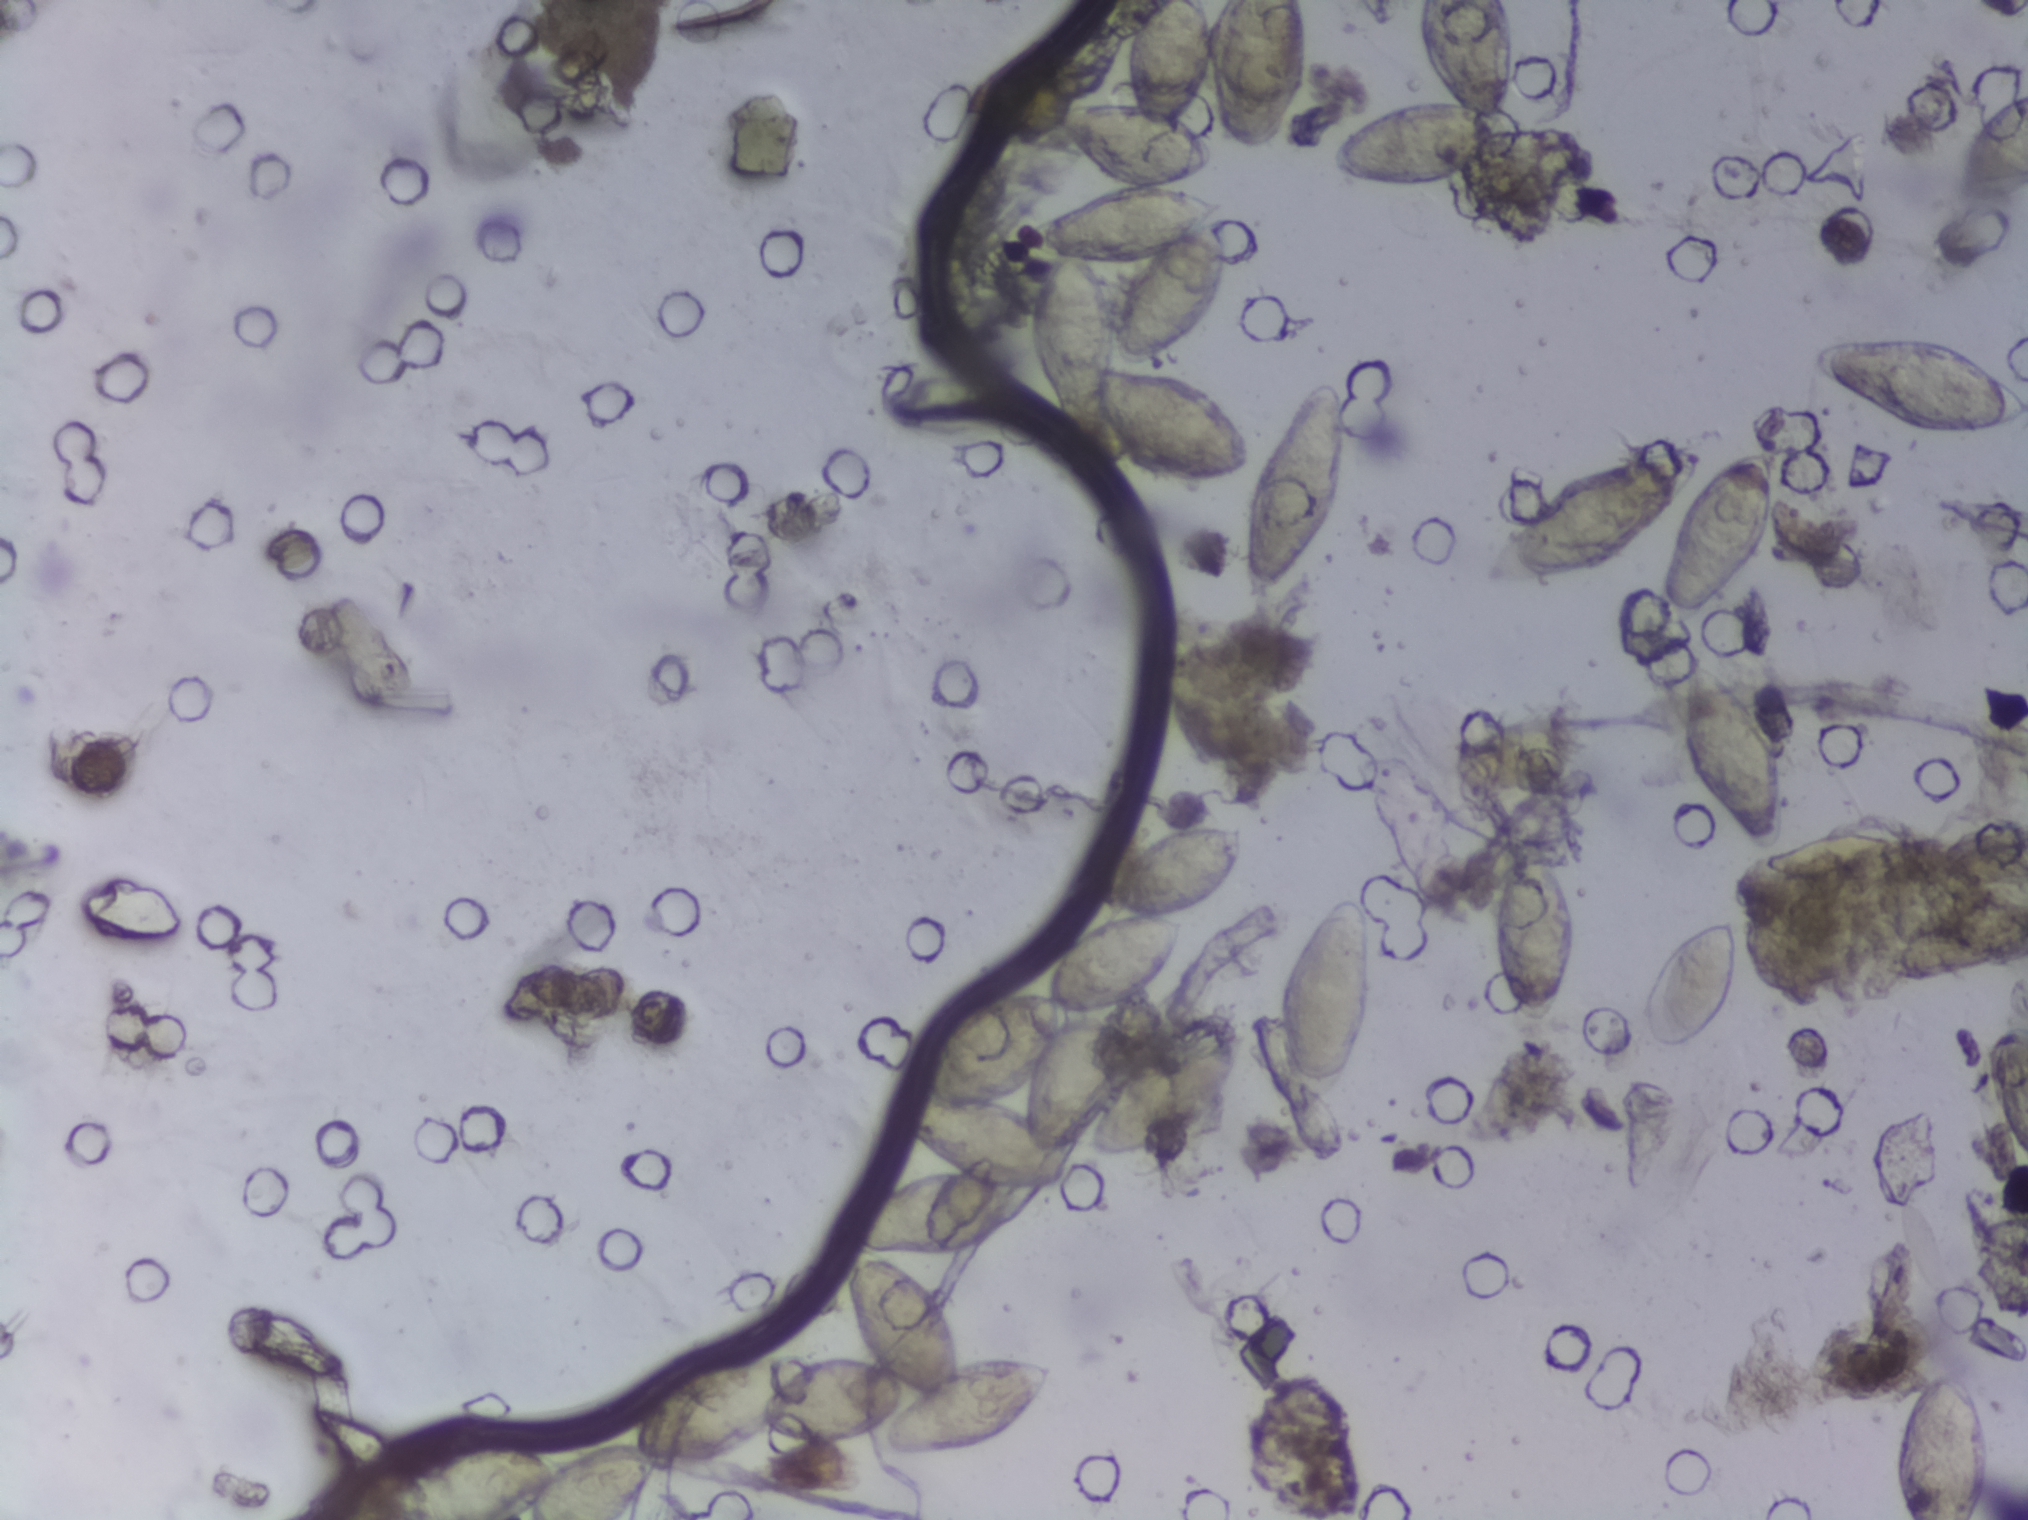
Photograph from an automated digital microscope: urine filter membrane, 4× objective.
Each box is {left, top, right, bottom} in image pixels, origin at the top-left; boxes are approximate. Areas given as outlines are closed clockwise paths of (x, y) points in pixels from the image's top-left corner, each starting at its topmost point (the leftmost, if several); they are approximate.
The expert annotation outlines Schistosoma eggs in 12 areas, left to right: outline (1219, 825), (1243, 834), (1236, 868), (1212, 897), (1181, 917), (1186, 930), (1179, 952), (1136, 997), (1138, 1041), (1179, 1013), (1241, 1006), (1236, 1070), (1217, 1102), (1169, 1145), (1122, 1159), (1088, 1155), (1079, 1137), (1061, 1150), (1072, 1166), (1072, 1184), (1048, 1190), (1016, 1229), (969, 1249), (899, 1256), (944, 1296), (961, 1360), (1024, 1354), (1056, 1366), (1044, 1401), (1019, 1428), (967, 1452), (889, 1458), (881, 1430), (844, 1445), (807, 1445), (767, 1434), (719, 1457), (663, 1460), (641, 1504), (616, 1519), (324, 1516), (336, 1496), (450, 1434), (503, 1438), (549, 1460), (580, 1445), (629, 1442), (639, 1410), (686, 1368), (707, 1360), (821, 1352), (865, 1357), (849, 1321), (847, 1261), (857, 1243), (850, 1214), (882, 1188), (943, 1166), (897, 1115), (898, 1104), (916, 1090), (915, 1054), (935, 1026), (978, 996), (1048, 990), (1055, 965), (1078, 932), (1122, 914), (1109, 903), (1107, 885), (1150, 838) (a cluster of eggs; reaching the bottom edge of the frame); outline (1154, 0), (1206, 0), (1213, 22), (1226, 0), (1301, 0), (1305, 17), (1305, 74), (1290, 120), (1272, 147), (1246, 155), (1232, 144), (1212, 114), (1209, 67), (1184, 113), (1210, 138), (1214, 158), (1205, 175), (1180, 186), (1224, 200), (1218, 215), (1228, 242), (1230, 284), (1210, 322), (1158, 364), (1204, 381), (1245, 427), (1253, 458), (1303, 386), (1319, 378), (1340, 383), (1352, 418), (1352, 459), (1342, 497), (1307, 563), (1283, 591), (1257, 605), (1249, 603), (1241, 577), (1251, 468), (1226, 487), (1183, 493), (1135, 475), (1103, 429), (1090, 445), (1069, 447), (1047, 421), (1027, 341), (1027, 288), (1047, 258), (1037, 253), (1032, 229), (1051, 211), (1109, 183), (1070, 149), (1055, 121), (1057, 104), (1129, 100), (1121, 46), (1130, 22) (a cluster of eggs; reaching the top edge of the frame); box {1274, 889, 1371, 1117}; box {1327, 0, 1519, 188} (reaching the top edge of the frame); box {1473, 443, 1780, 625}; box {1489, 819, 1577, 1026}; box {1642, 916, 1743, 1057}; box {1678, 649, 1782, 849}; box {1808, 329, 2027, 442} (reaching the right edge of the frame); box {1885, 1357, 1992, 1519} (reaching the bottom edge of the frame); box {1963, 94, 2027, 191} (reaching the right edge of the frame); box {1983, 1015, 2027, 1159} (reaching the right edge of the frame). Eggs that touch can end up inside the same outlined area. Any one outlined egg may, rarely, be S. mansoni rather than S. haematobium.